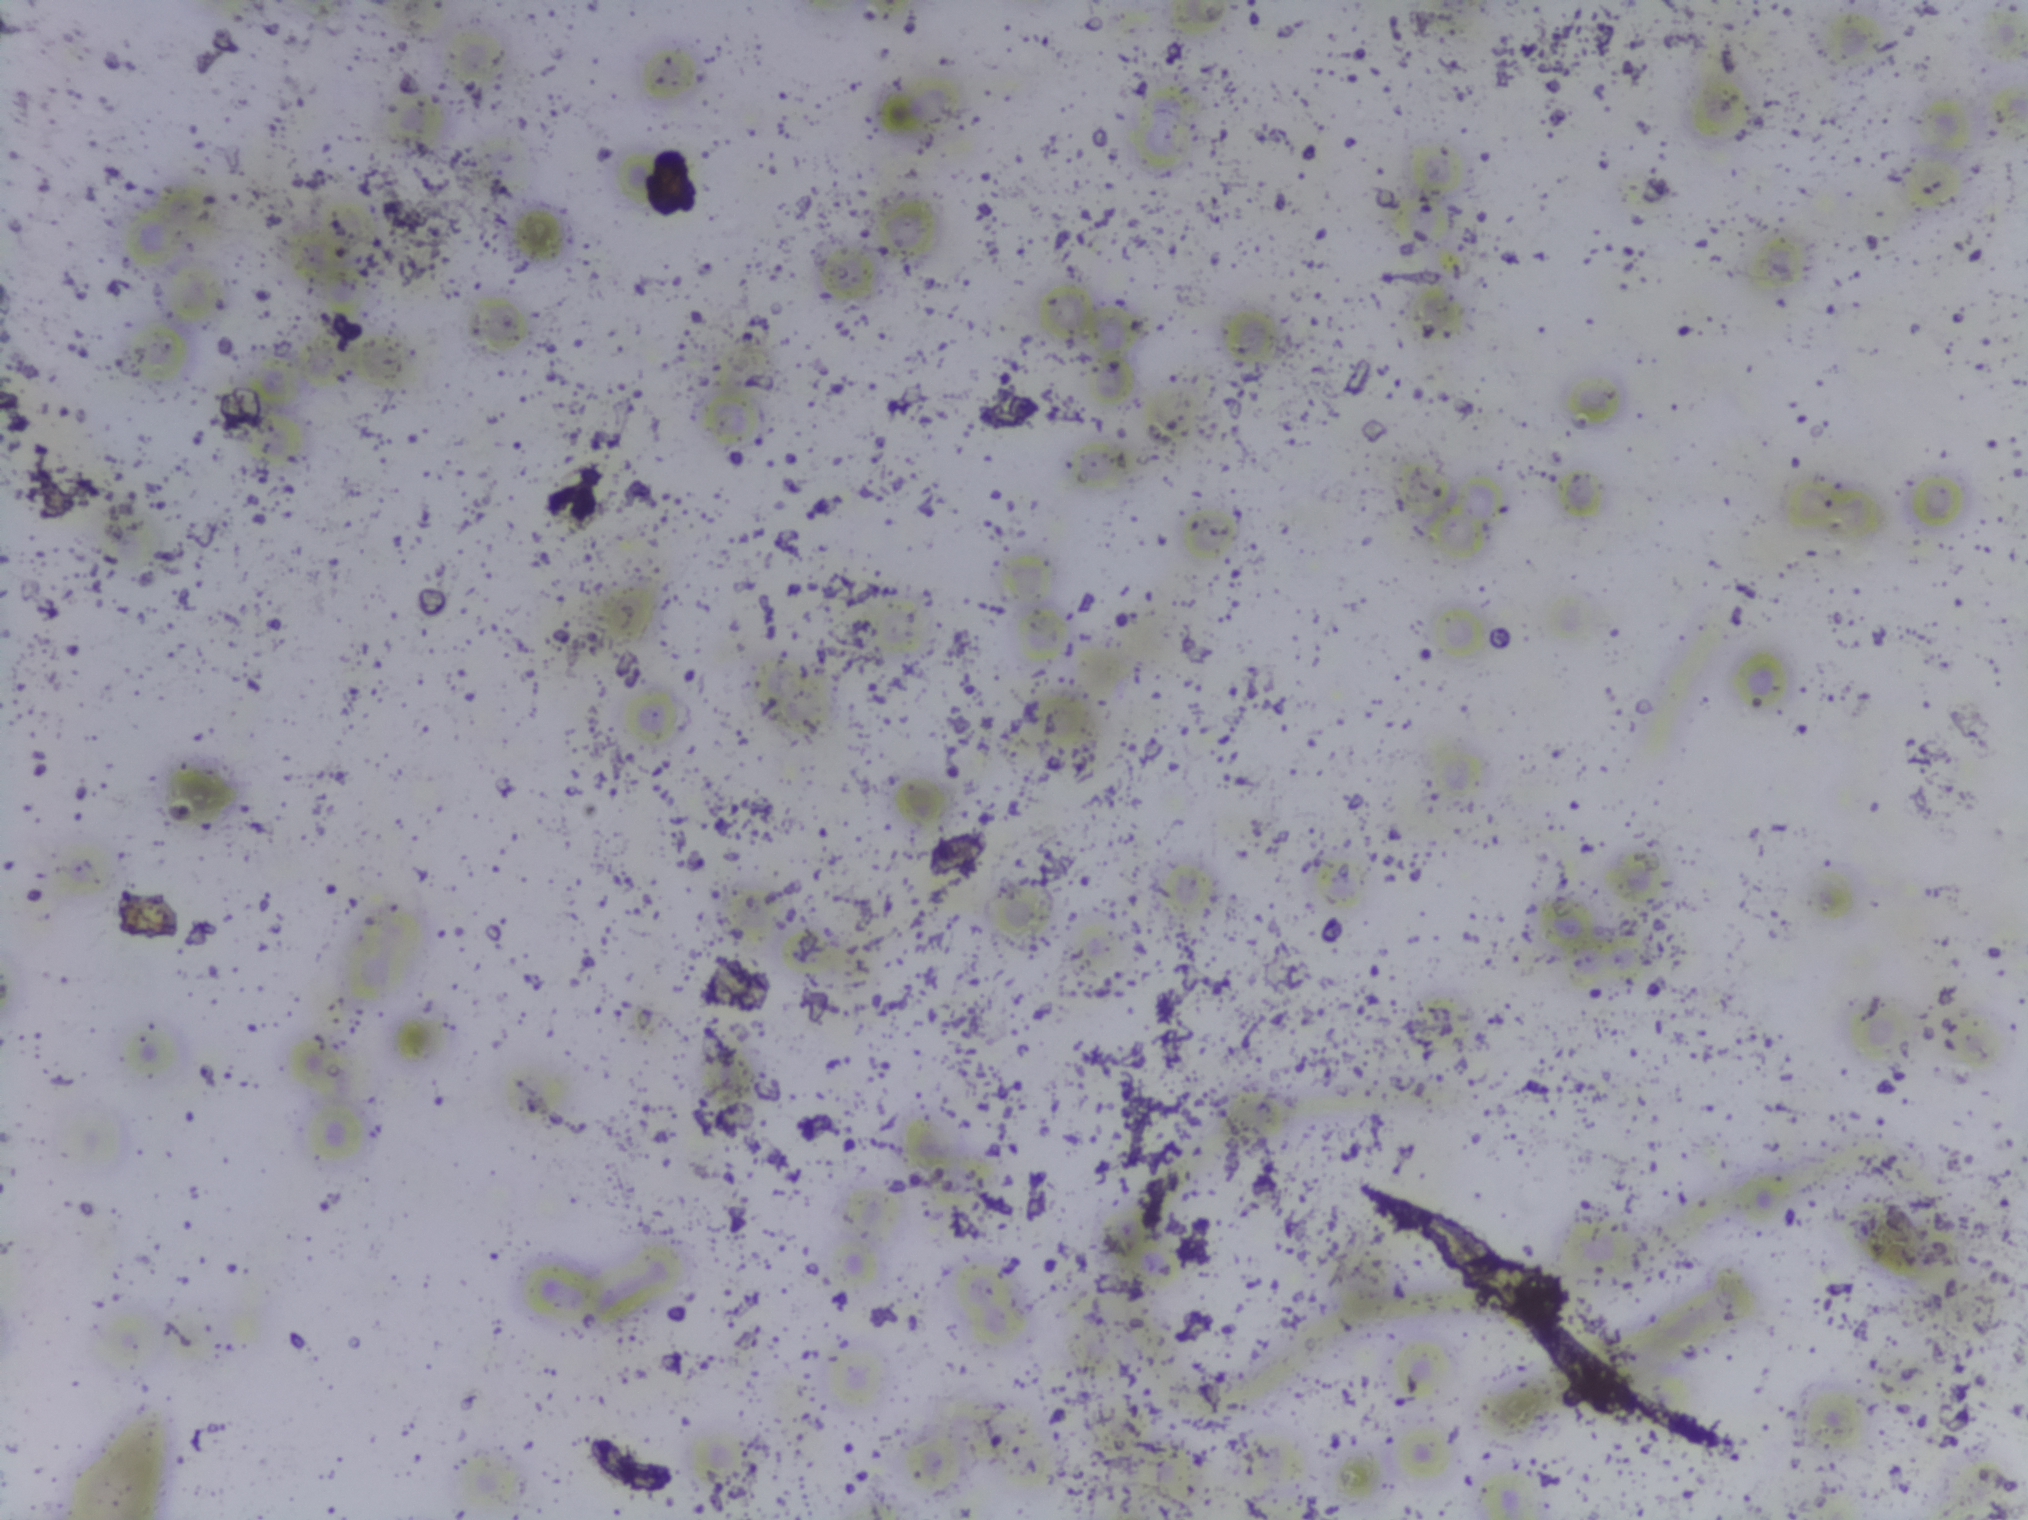
One field of view of a urine filter membrane, 4× objective, 2028 × 1520 pixels.
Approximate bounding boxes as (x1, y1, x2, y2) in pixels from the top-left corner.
No Schistosoma egg is outlined in this image's expert annotation.